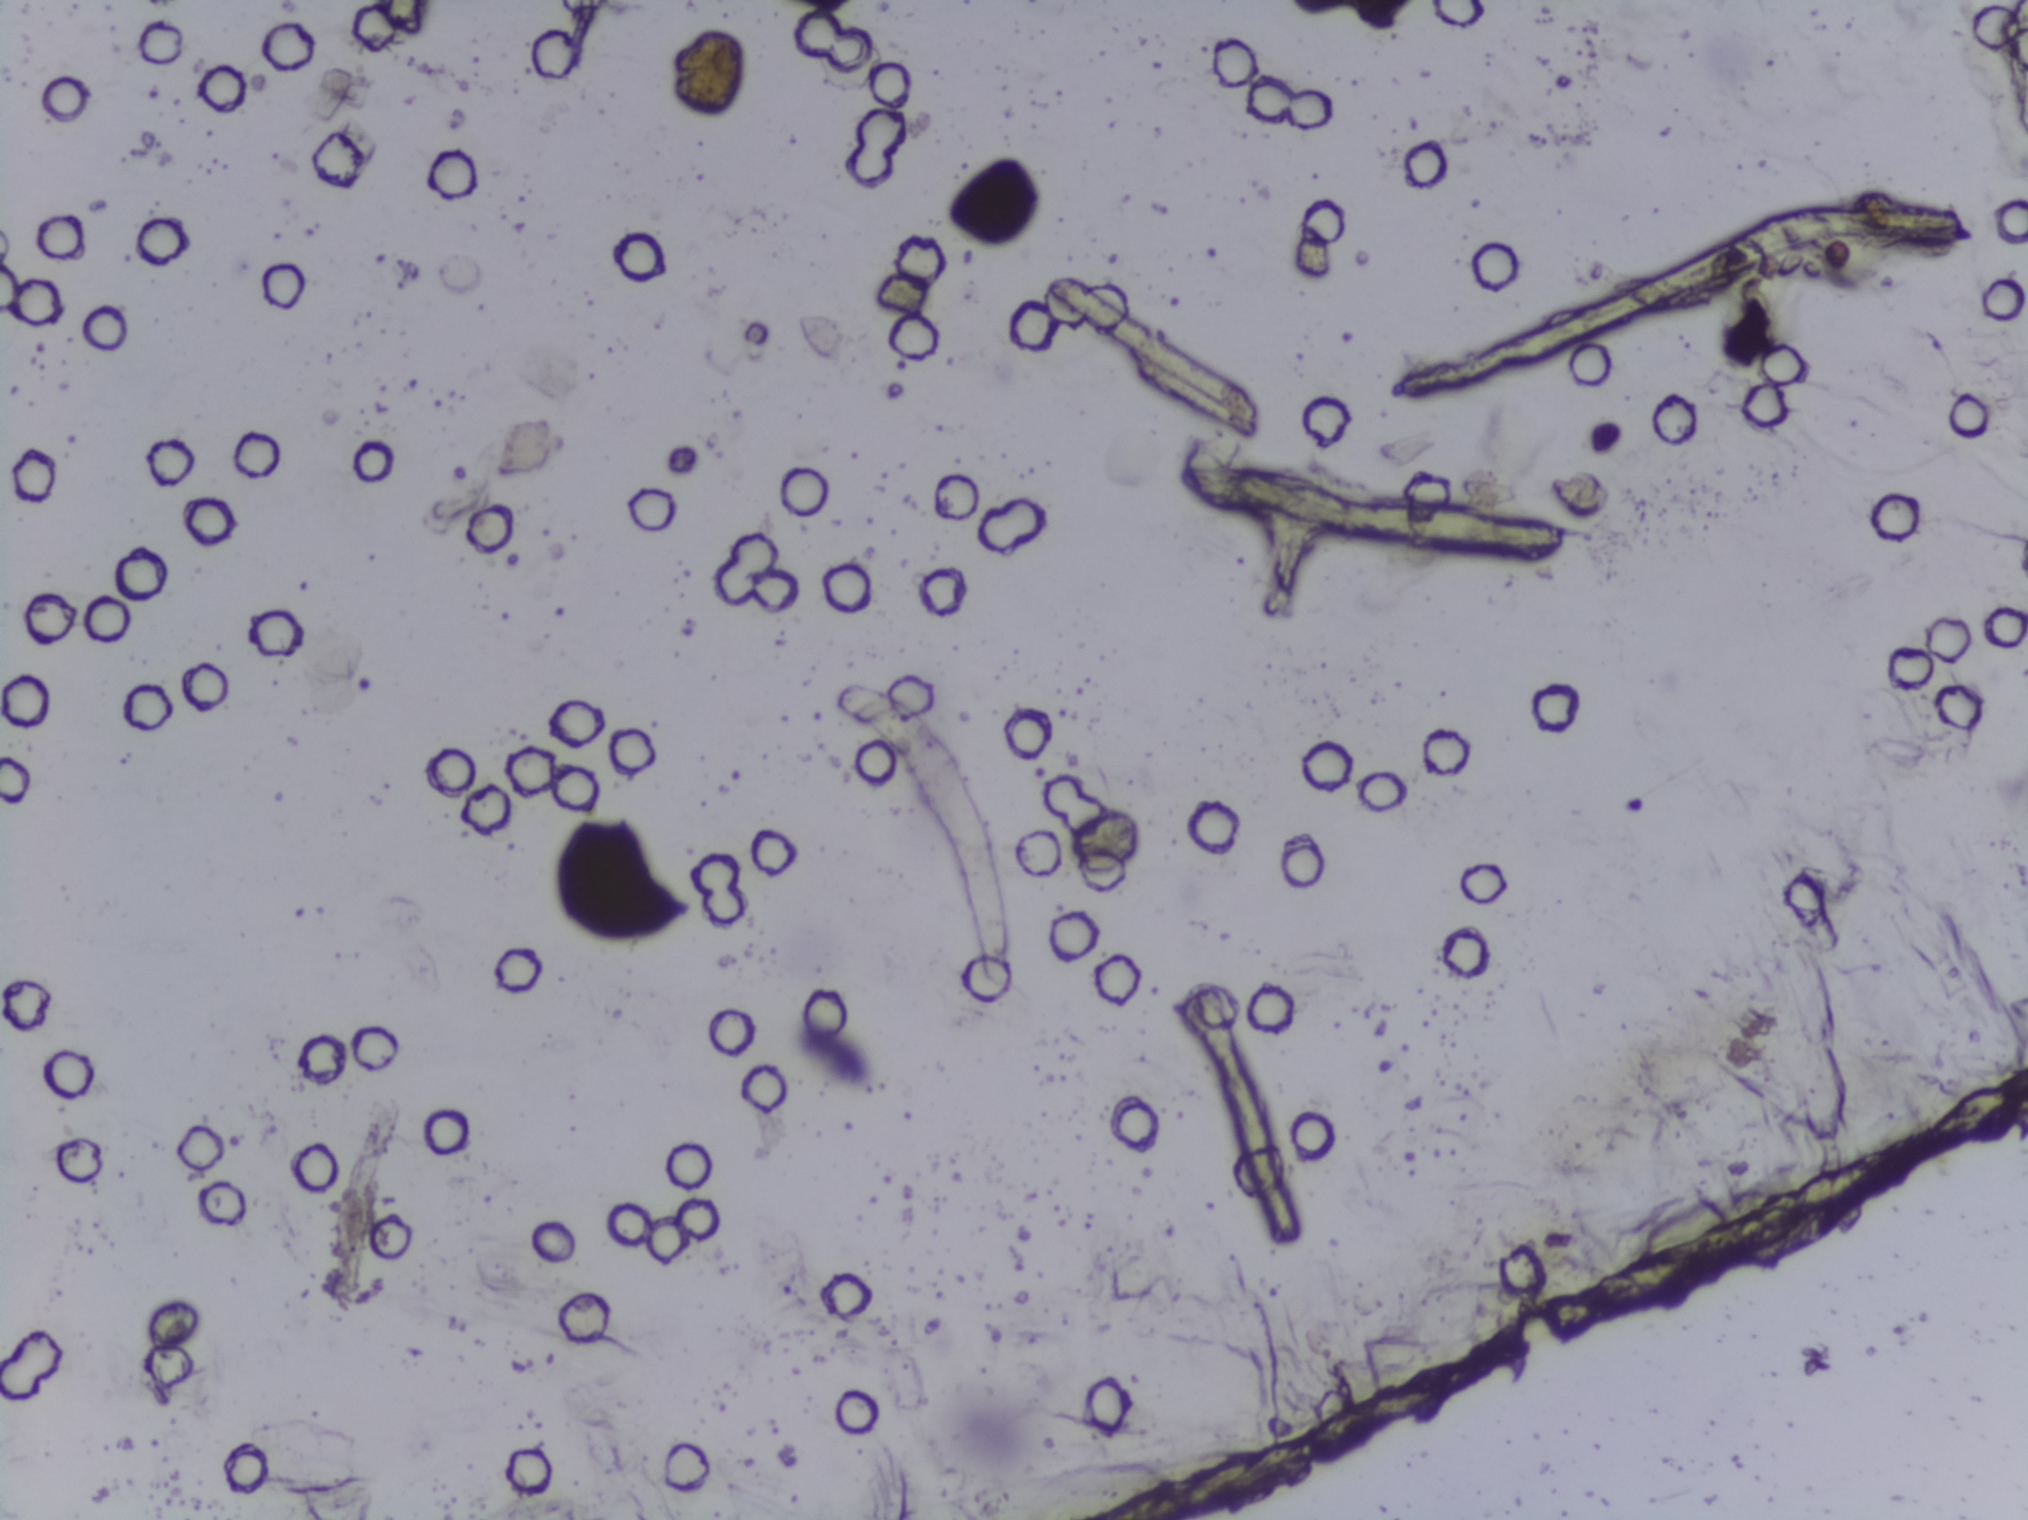
Microscope photograph (4× objective) of a membrane that a urine sample was filtered through.
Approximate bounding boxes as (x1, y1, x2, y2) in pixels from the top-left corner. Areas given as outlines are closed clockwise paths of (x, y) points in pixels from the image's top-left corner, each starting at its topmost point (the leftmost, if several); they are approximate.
No Schistosoma egg is outlined in this image's expert annotation.